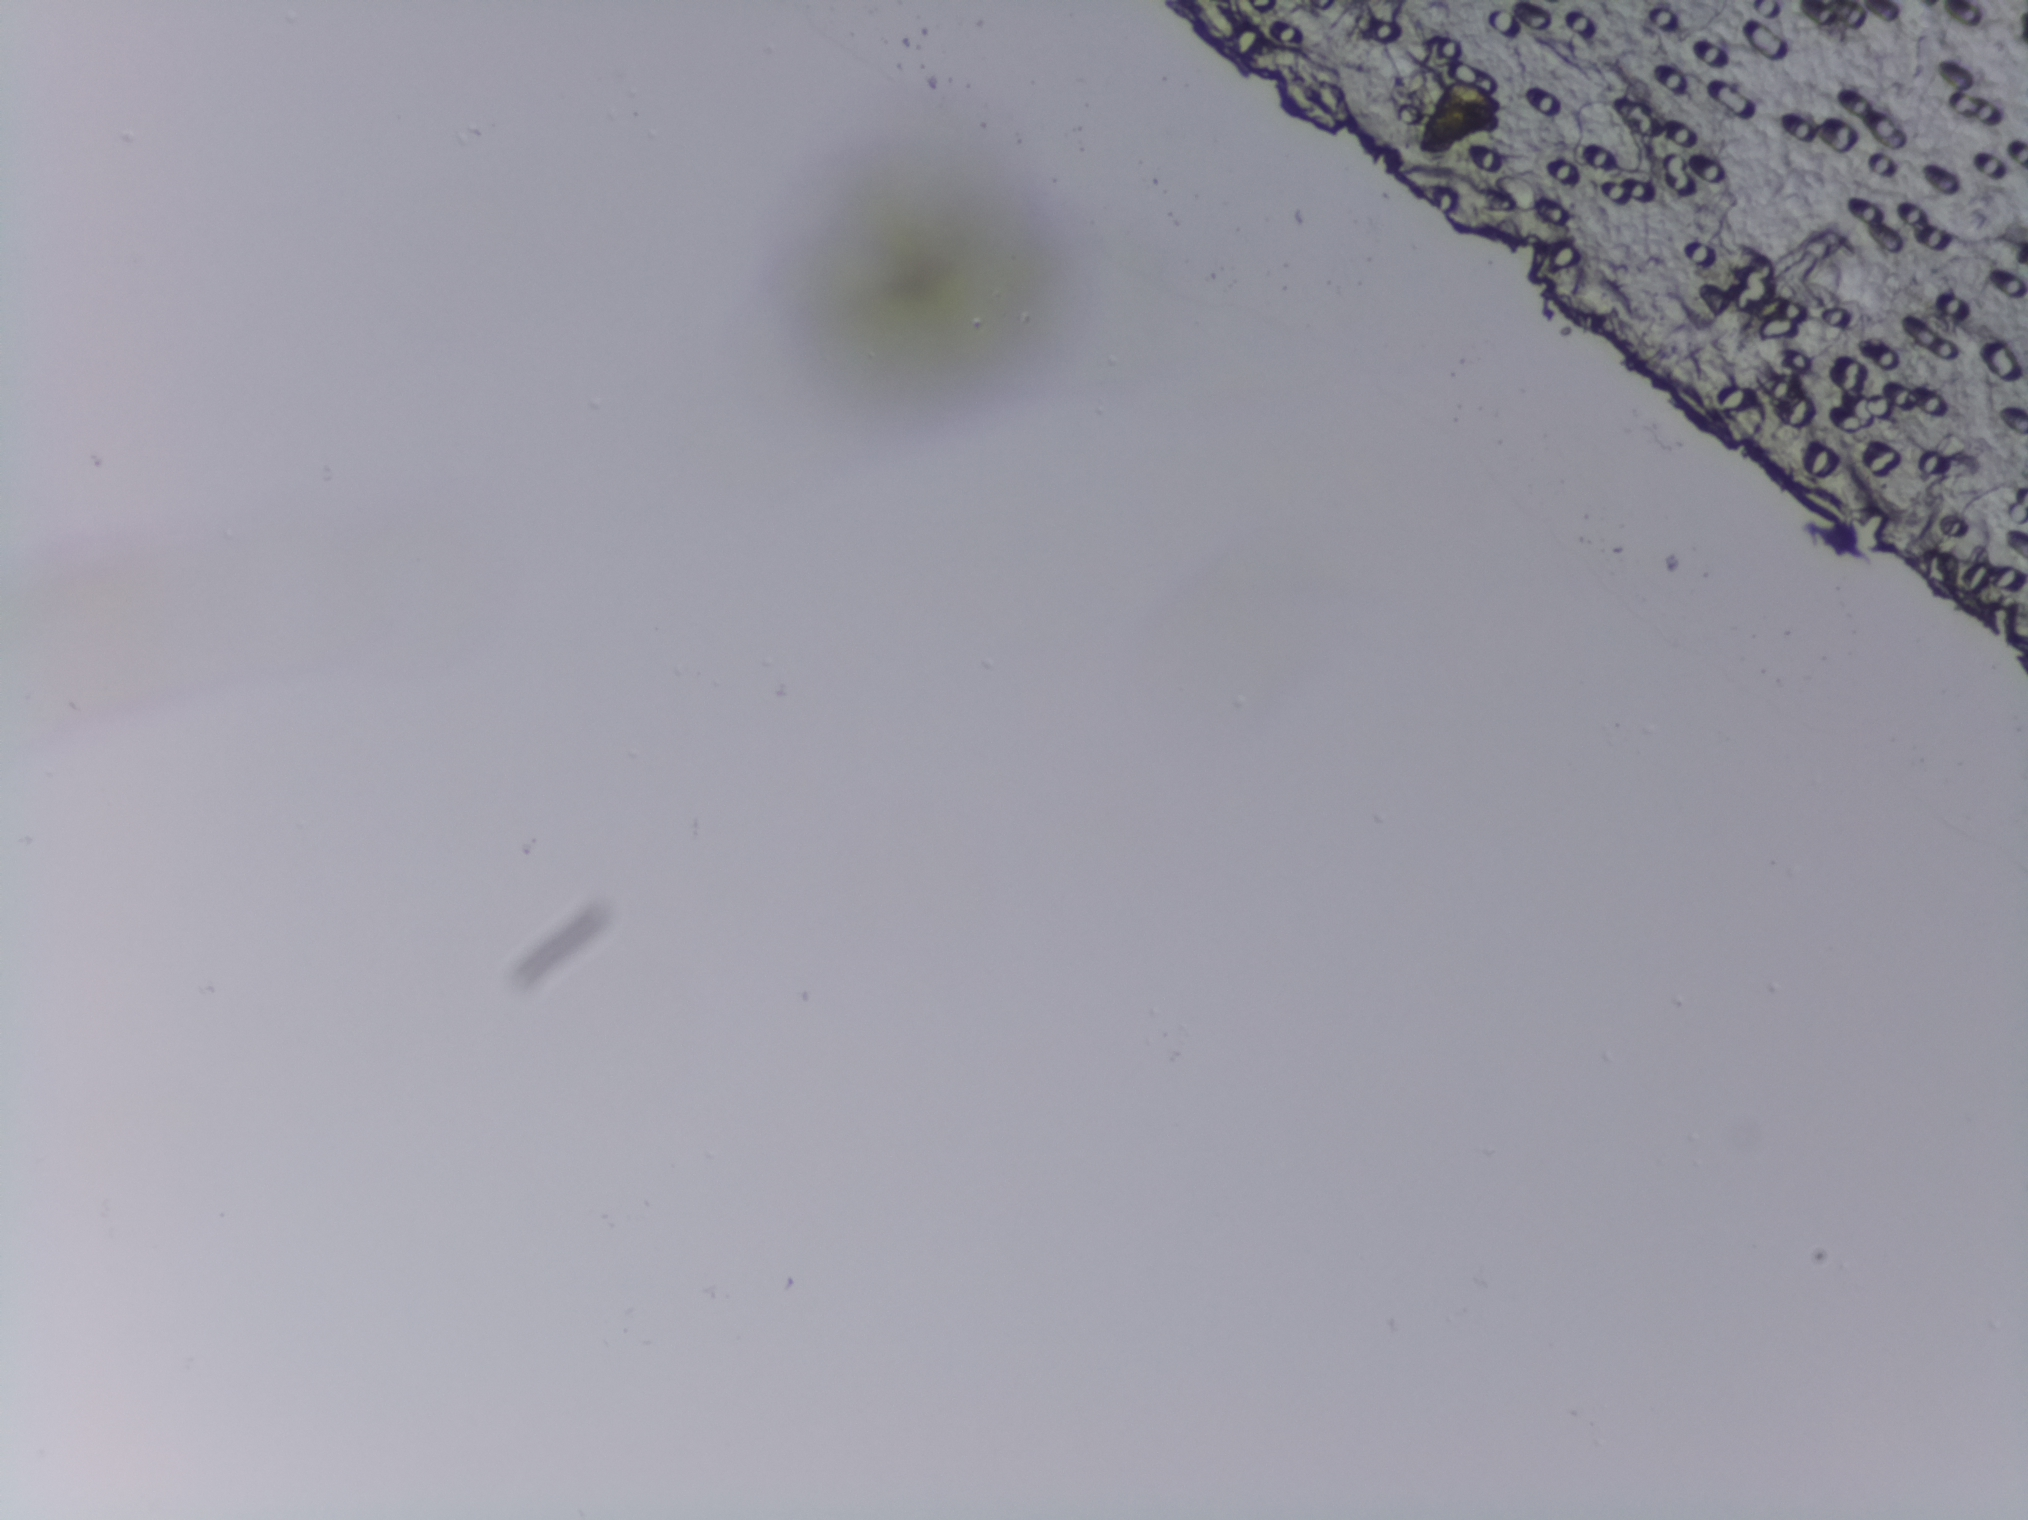
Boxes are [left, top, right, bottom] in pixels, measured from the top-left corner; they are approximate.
Findings: one area outlined as Schistosoma eggs. Location: [1416, 78, 1503, 149]. Eggs that touch can end up inside the same outlined area.
One field of view of a urine filter membrane, 4× objective, 2028 × 1520 pixels.